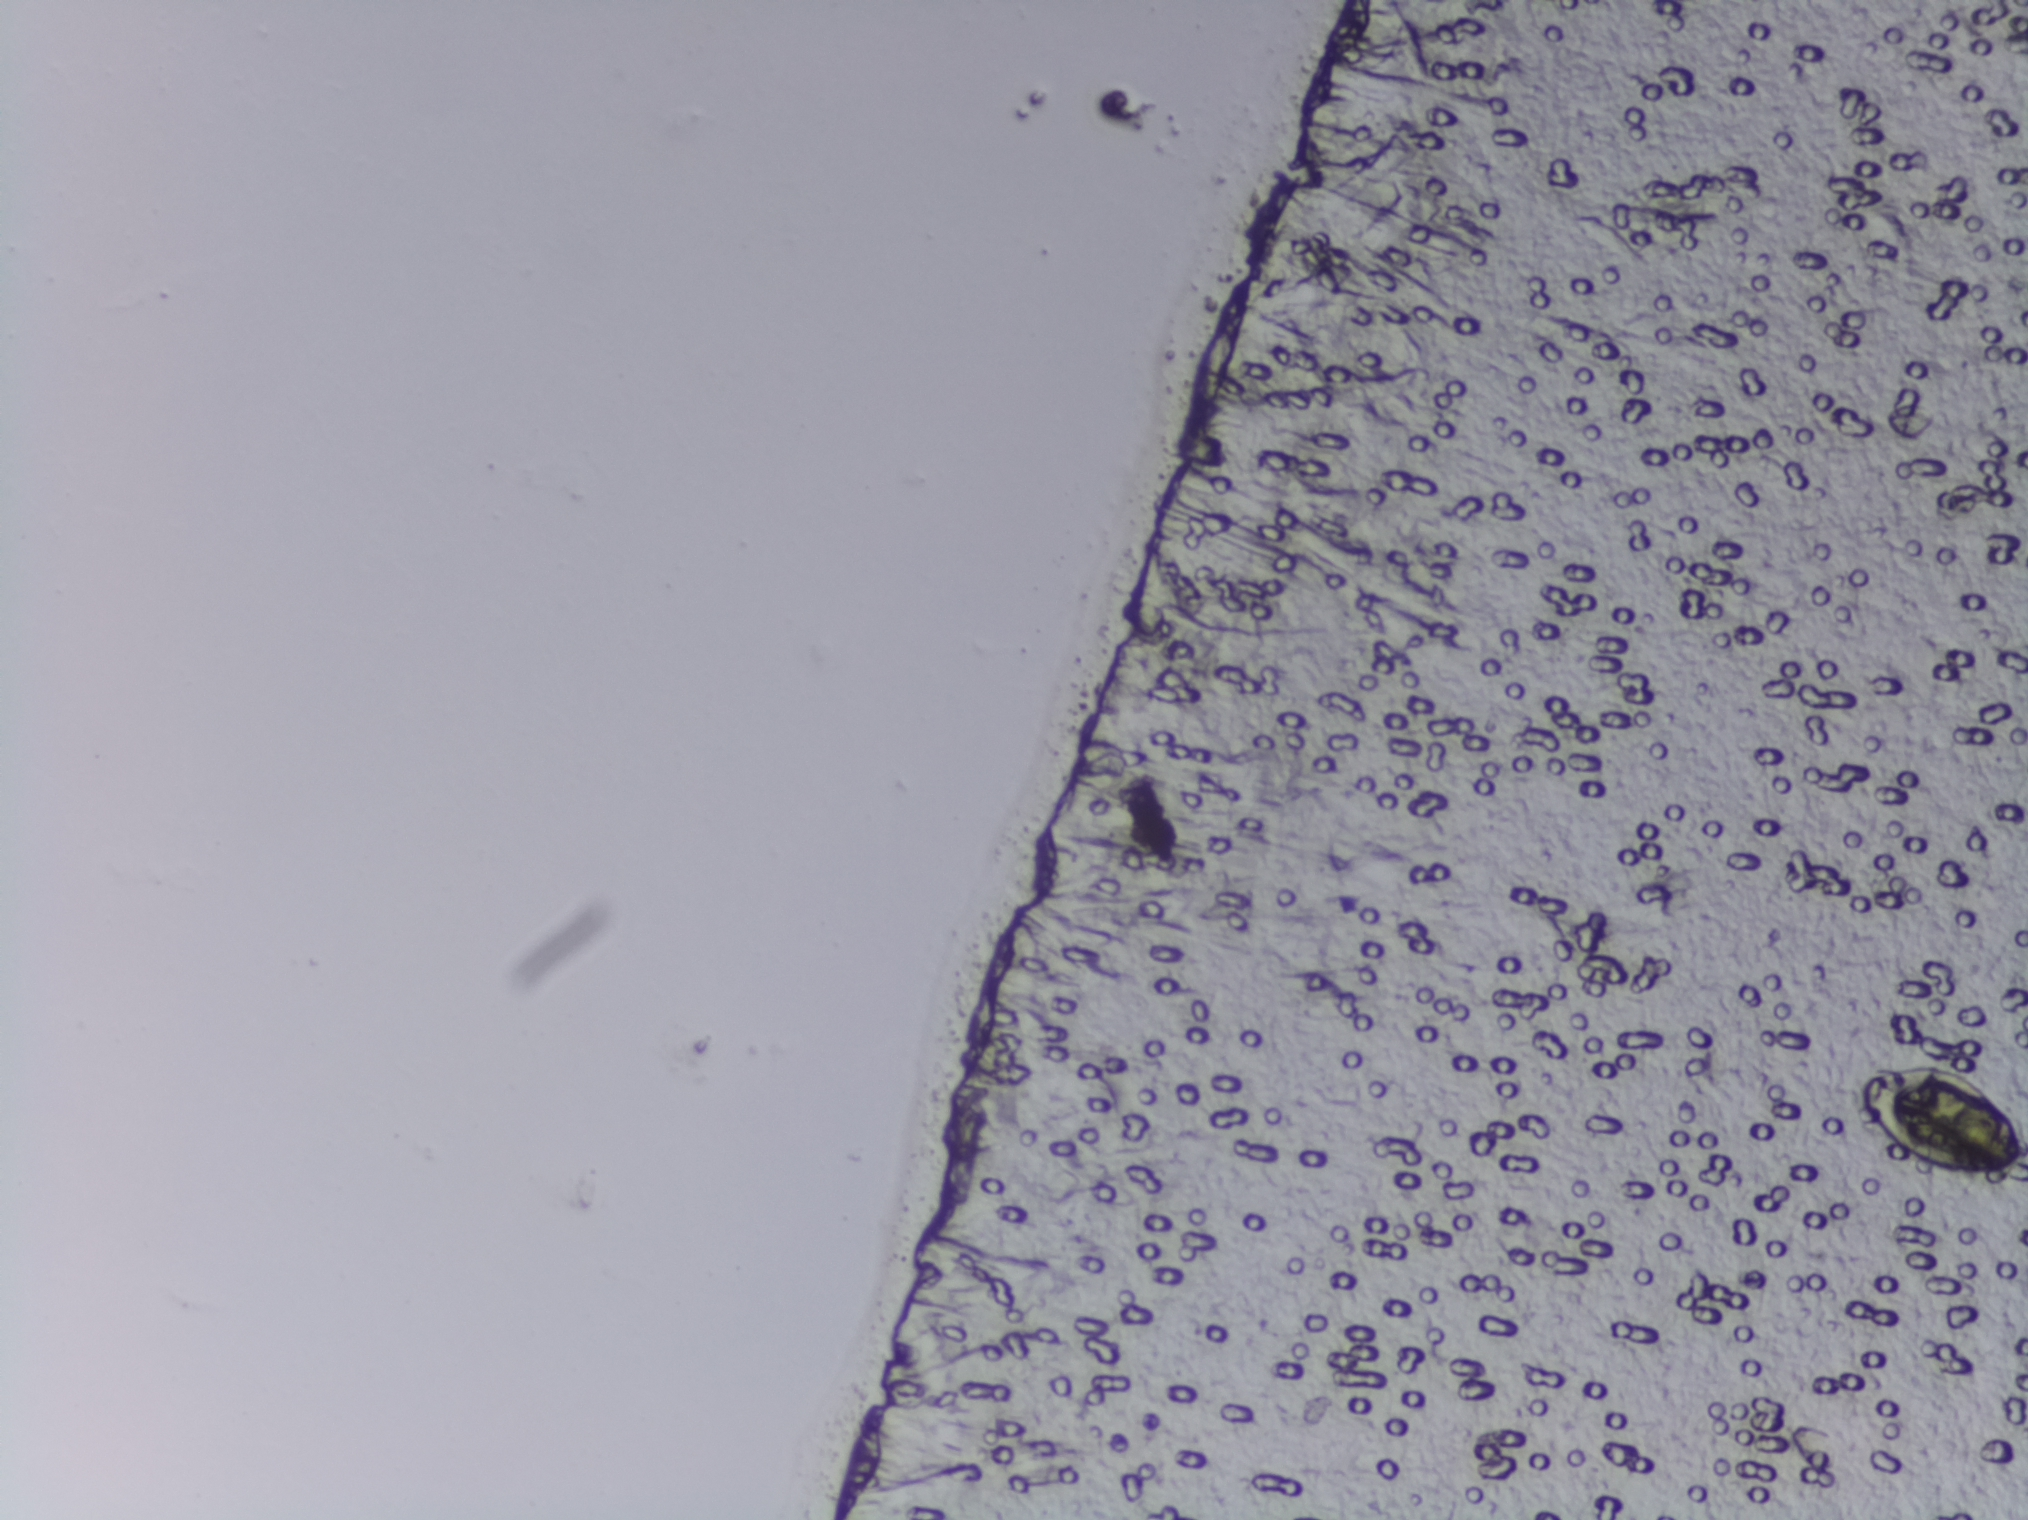
Microscope photograph (4× objective) of a membrane that a urine sample was filtered through.
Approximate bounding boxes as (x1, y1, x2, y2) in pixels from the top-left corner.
Schistosoma eggs are outlined in the expert annotation at (1855, 1058, 2027, 1176) (reaching the right edge of the frame). An outlined area can hold more than one egg.